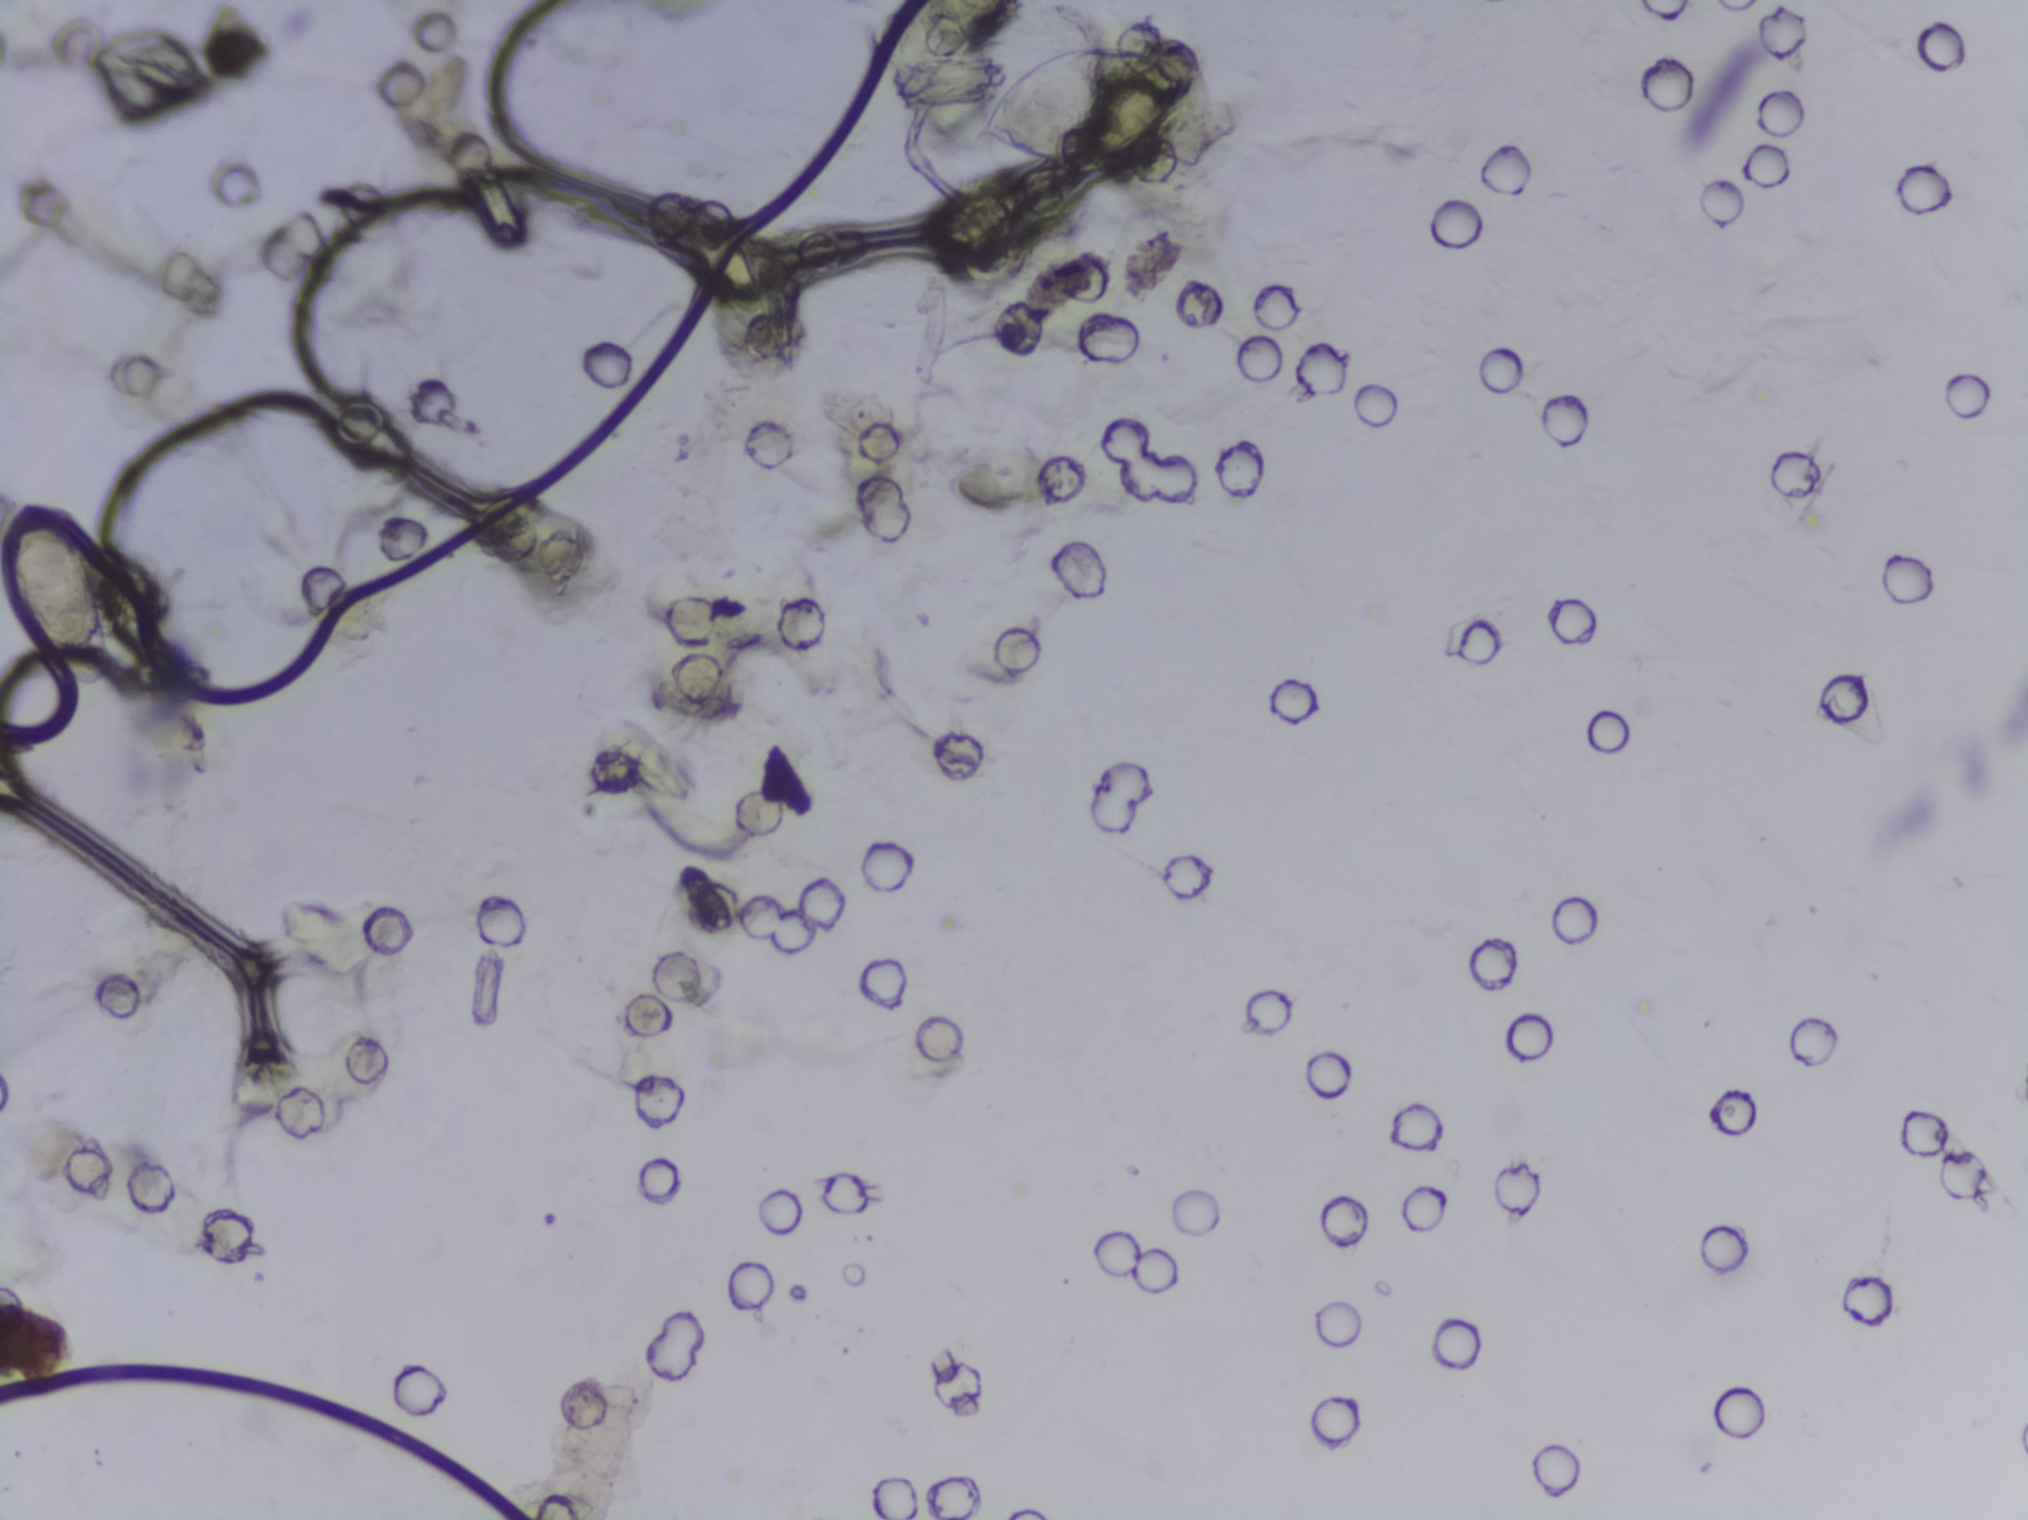
One field of view of a urine filter membrane, 4× objective, 2028 × 1520 pixels.
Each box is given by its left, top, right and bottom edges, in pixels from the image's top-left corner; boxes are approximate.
Schistosoma egg areas, outlined: (left=0, top=495, right=107, bottom=687) (reaching the left edge of the frame); (left=968, top=33, right=1219, bottom=174). The marked pixels themselves, not the boxes around them, cover about 1.3% of the image. Eggs that touch can end up inside the same outlined area.